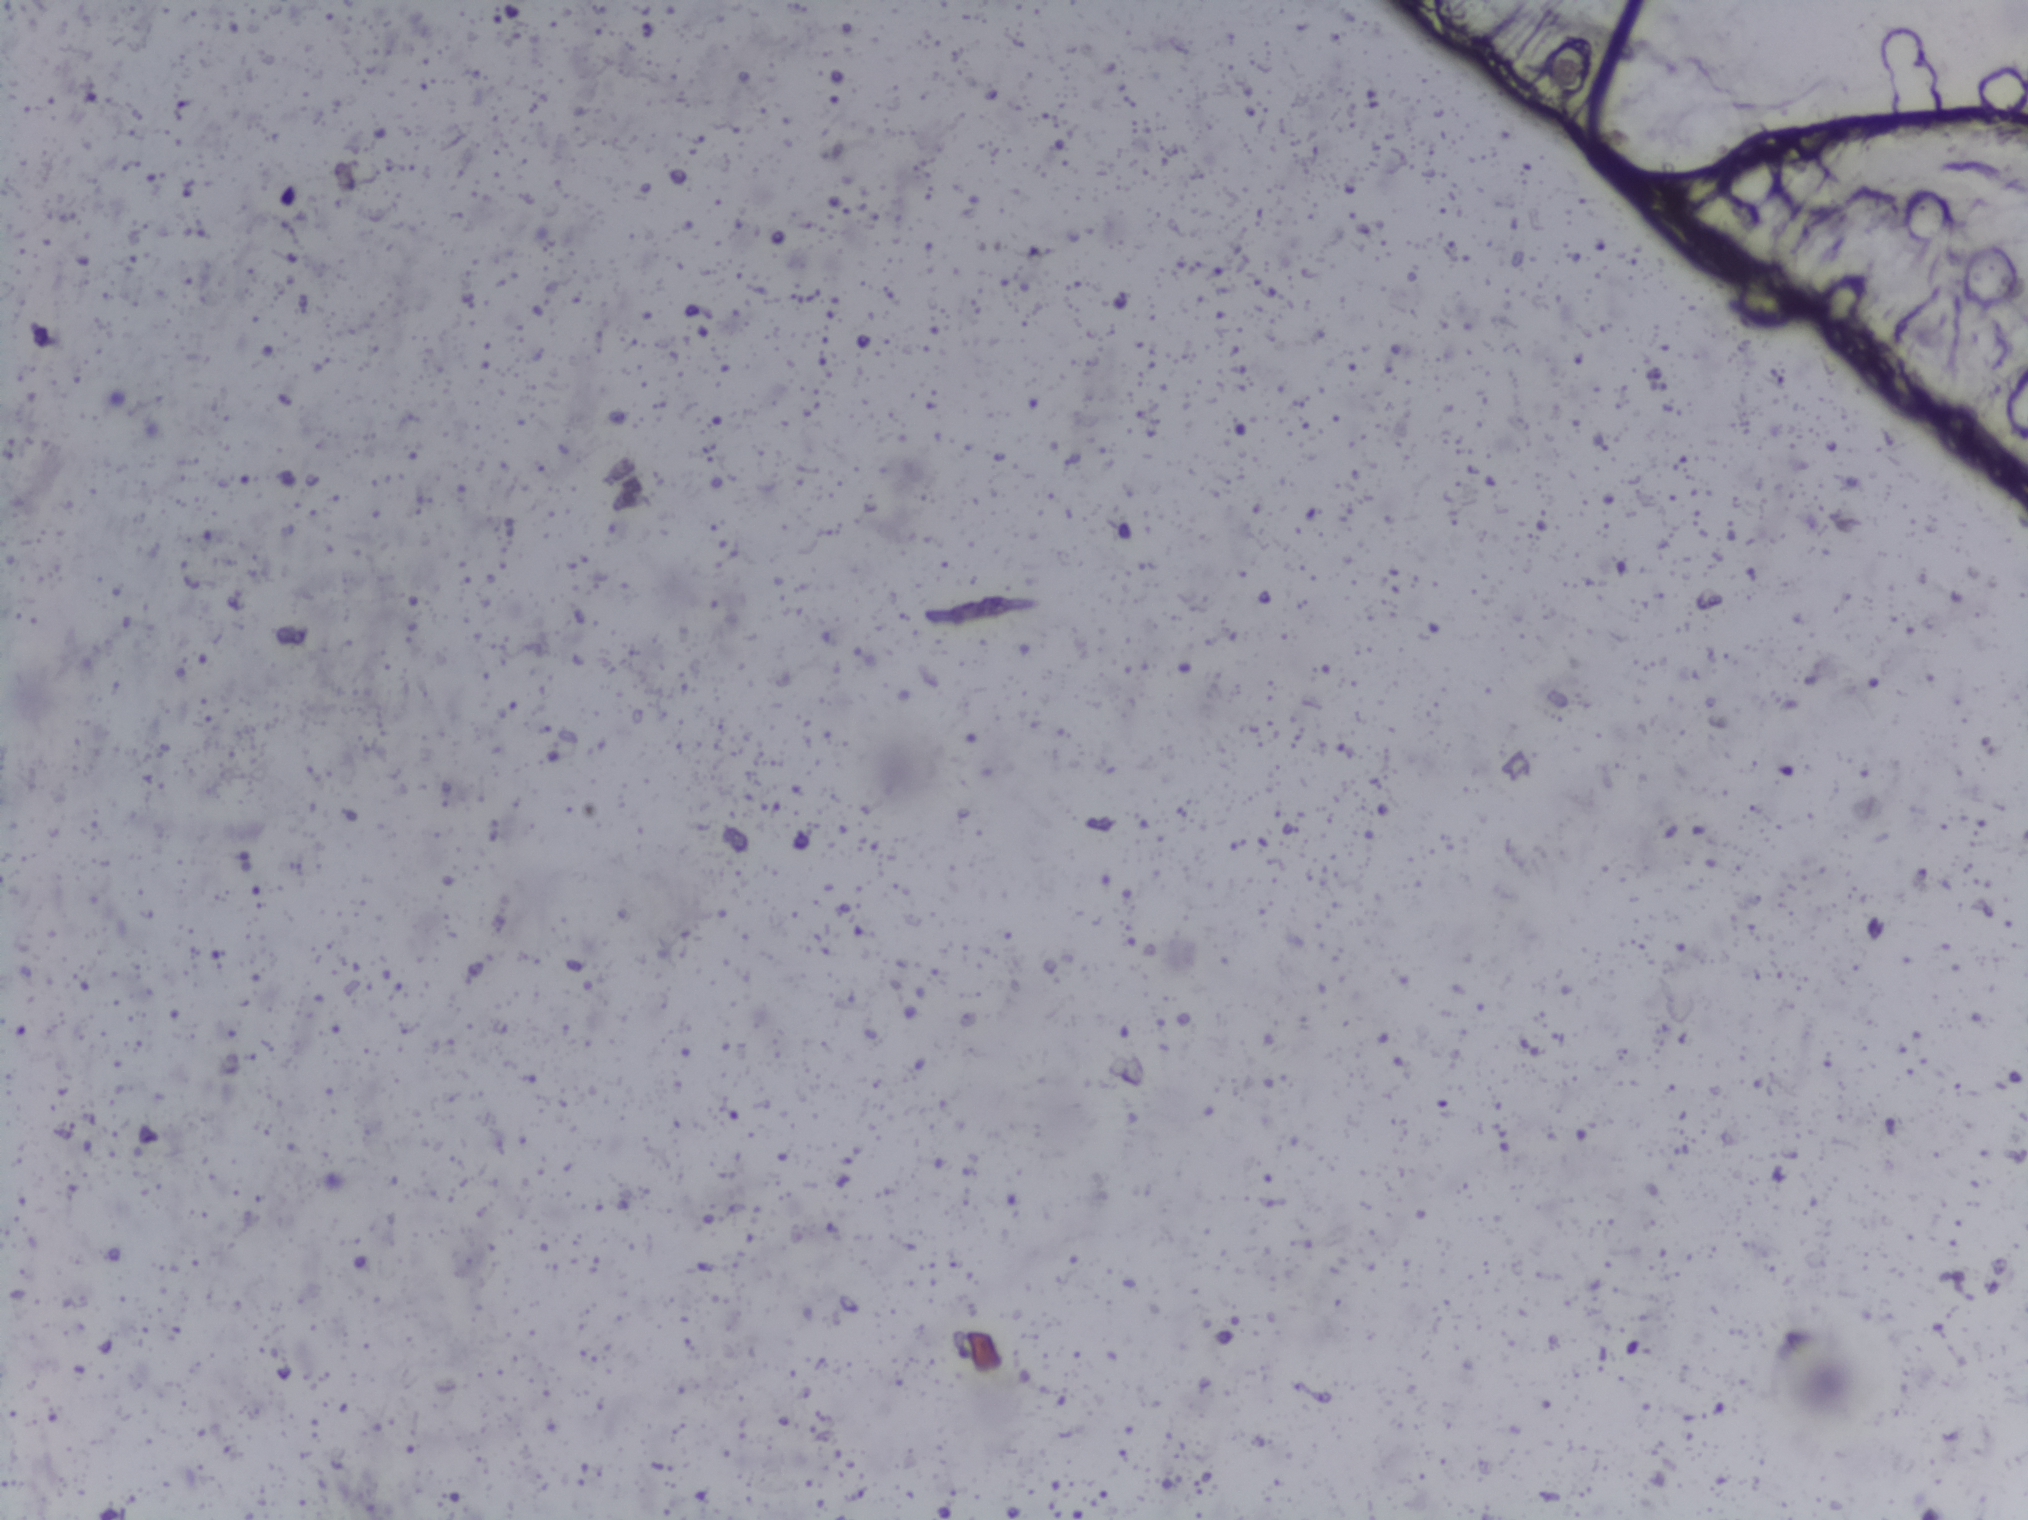
Microscope photograph (4× objective) of a membrane that a urine sample was filtered through. Field of view: about 1.5 mm wide and 1.1 mm high.
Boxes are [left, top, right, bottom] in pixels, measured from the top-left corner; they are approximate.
The expert annotation marks no Schistosoma egg in this field of view.